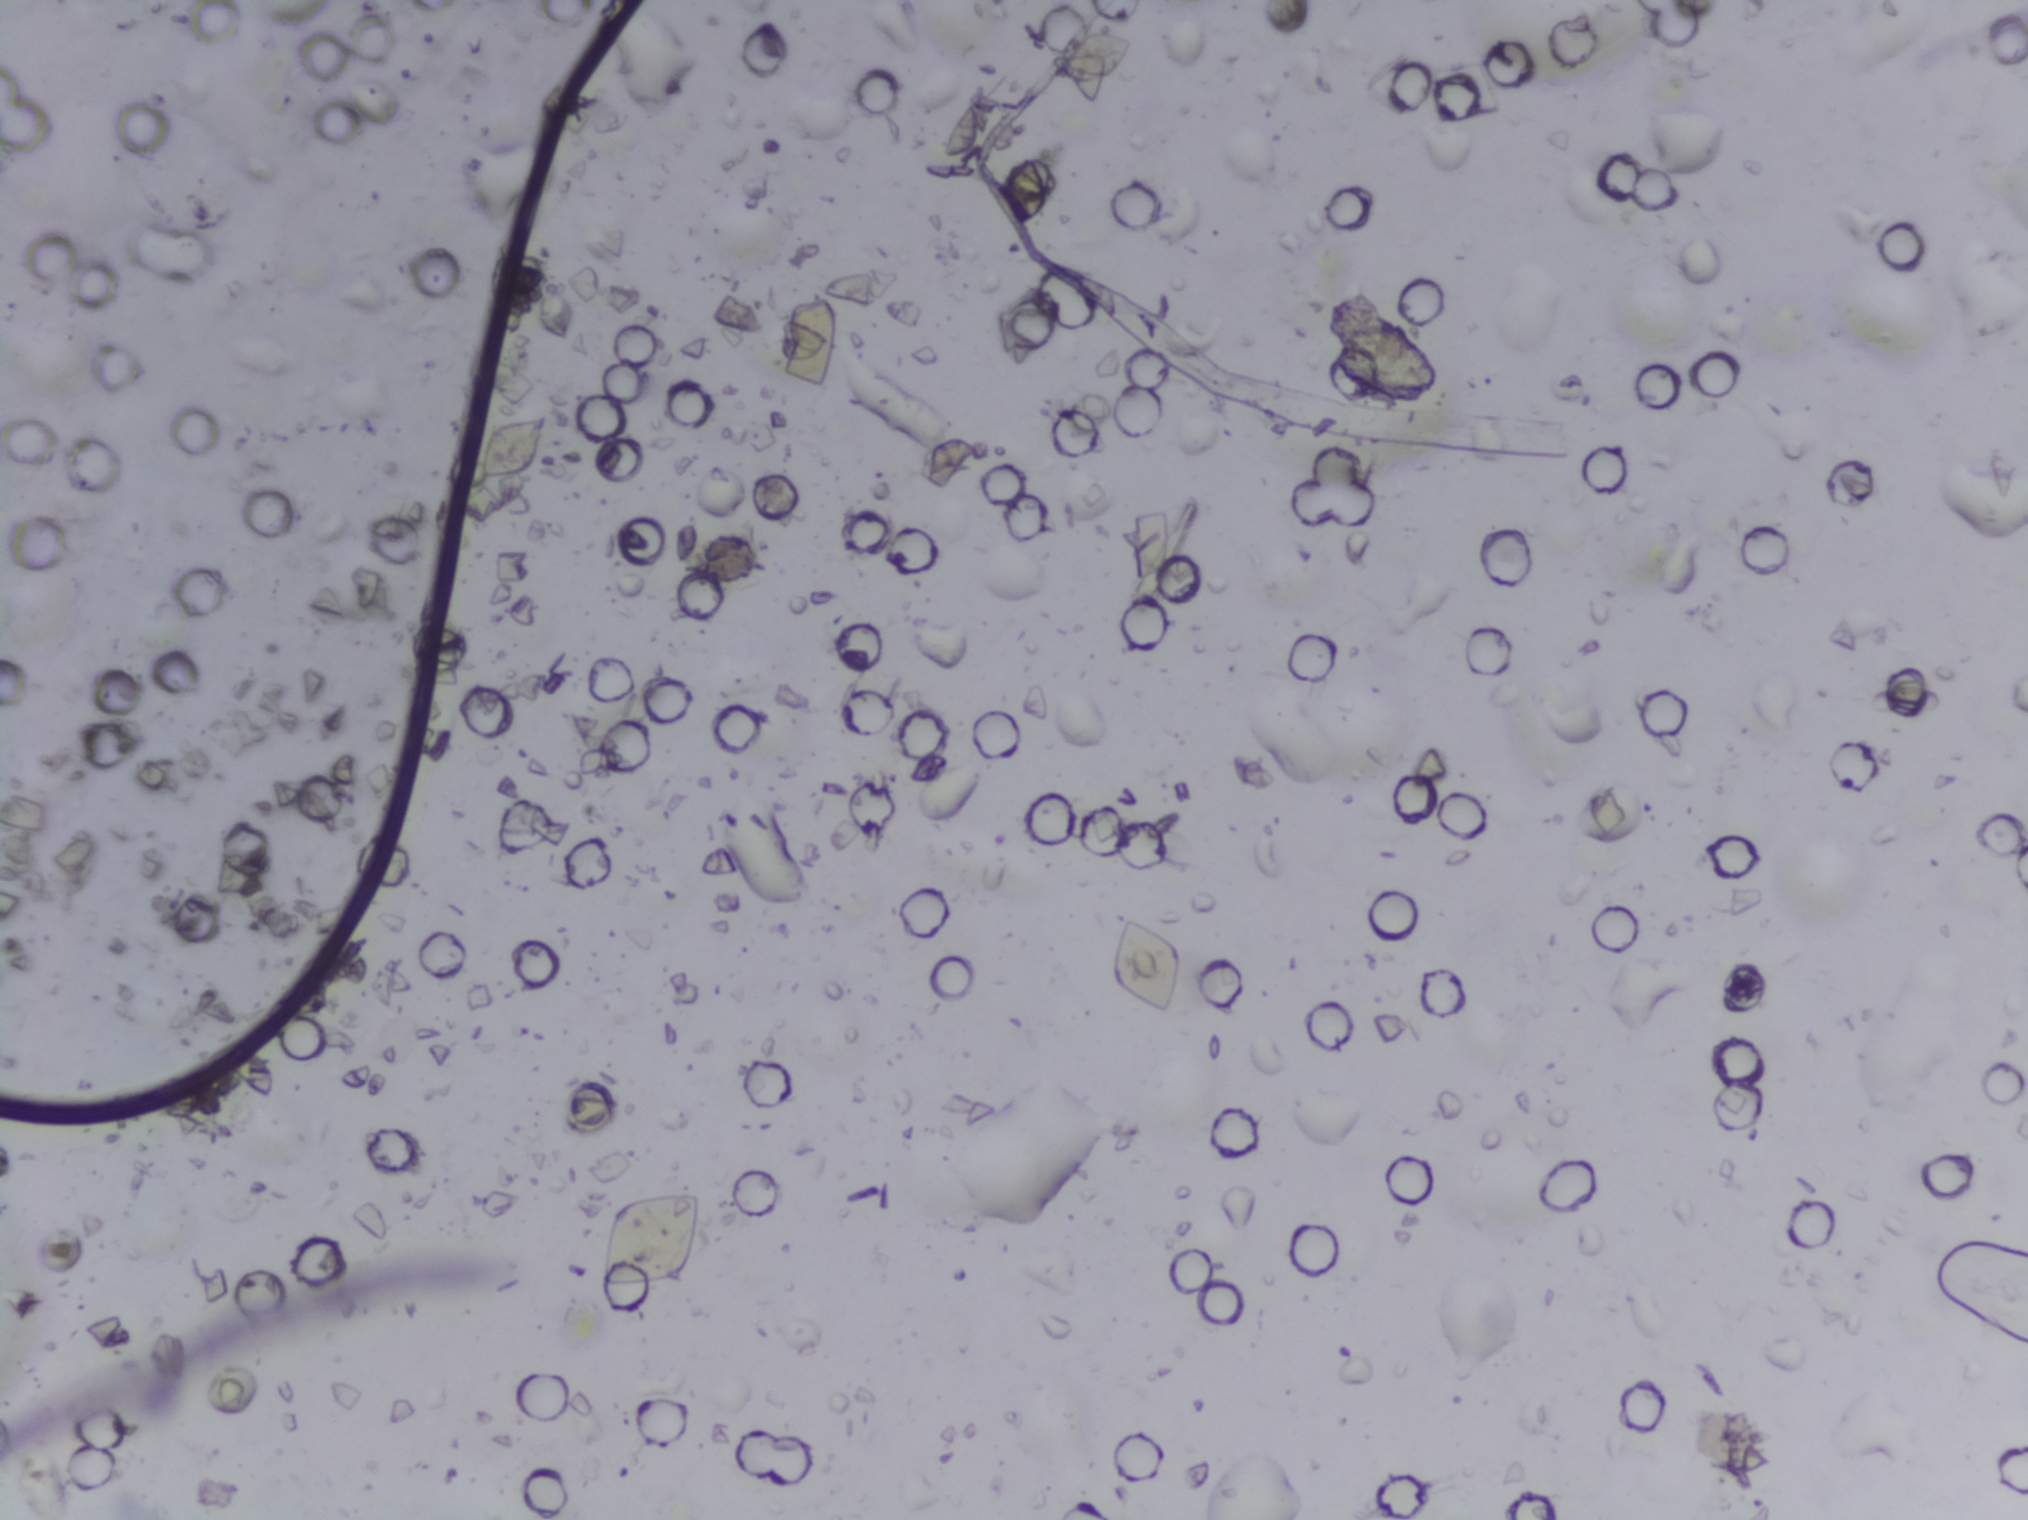
Photograph from an automated digital microscope: urine filter membrane, 4× objective.
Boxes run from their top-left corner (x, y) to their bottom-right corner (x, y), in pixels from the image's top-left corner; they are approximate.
Schistosoma eggs: none outlined.